Photograph from an automated digital microscope: urine filter membrane, 4× objective.
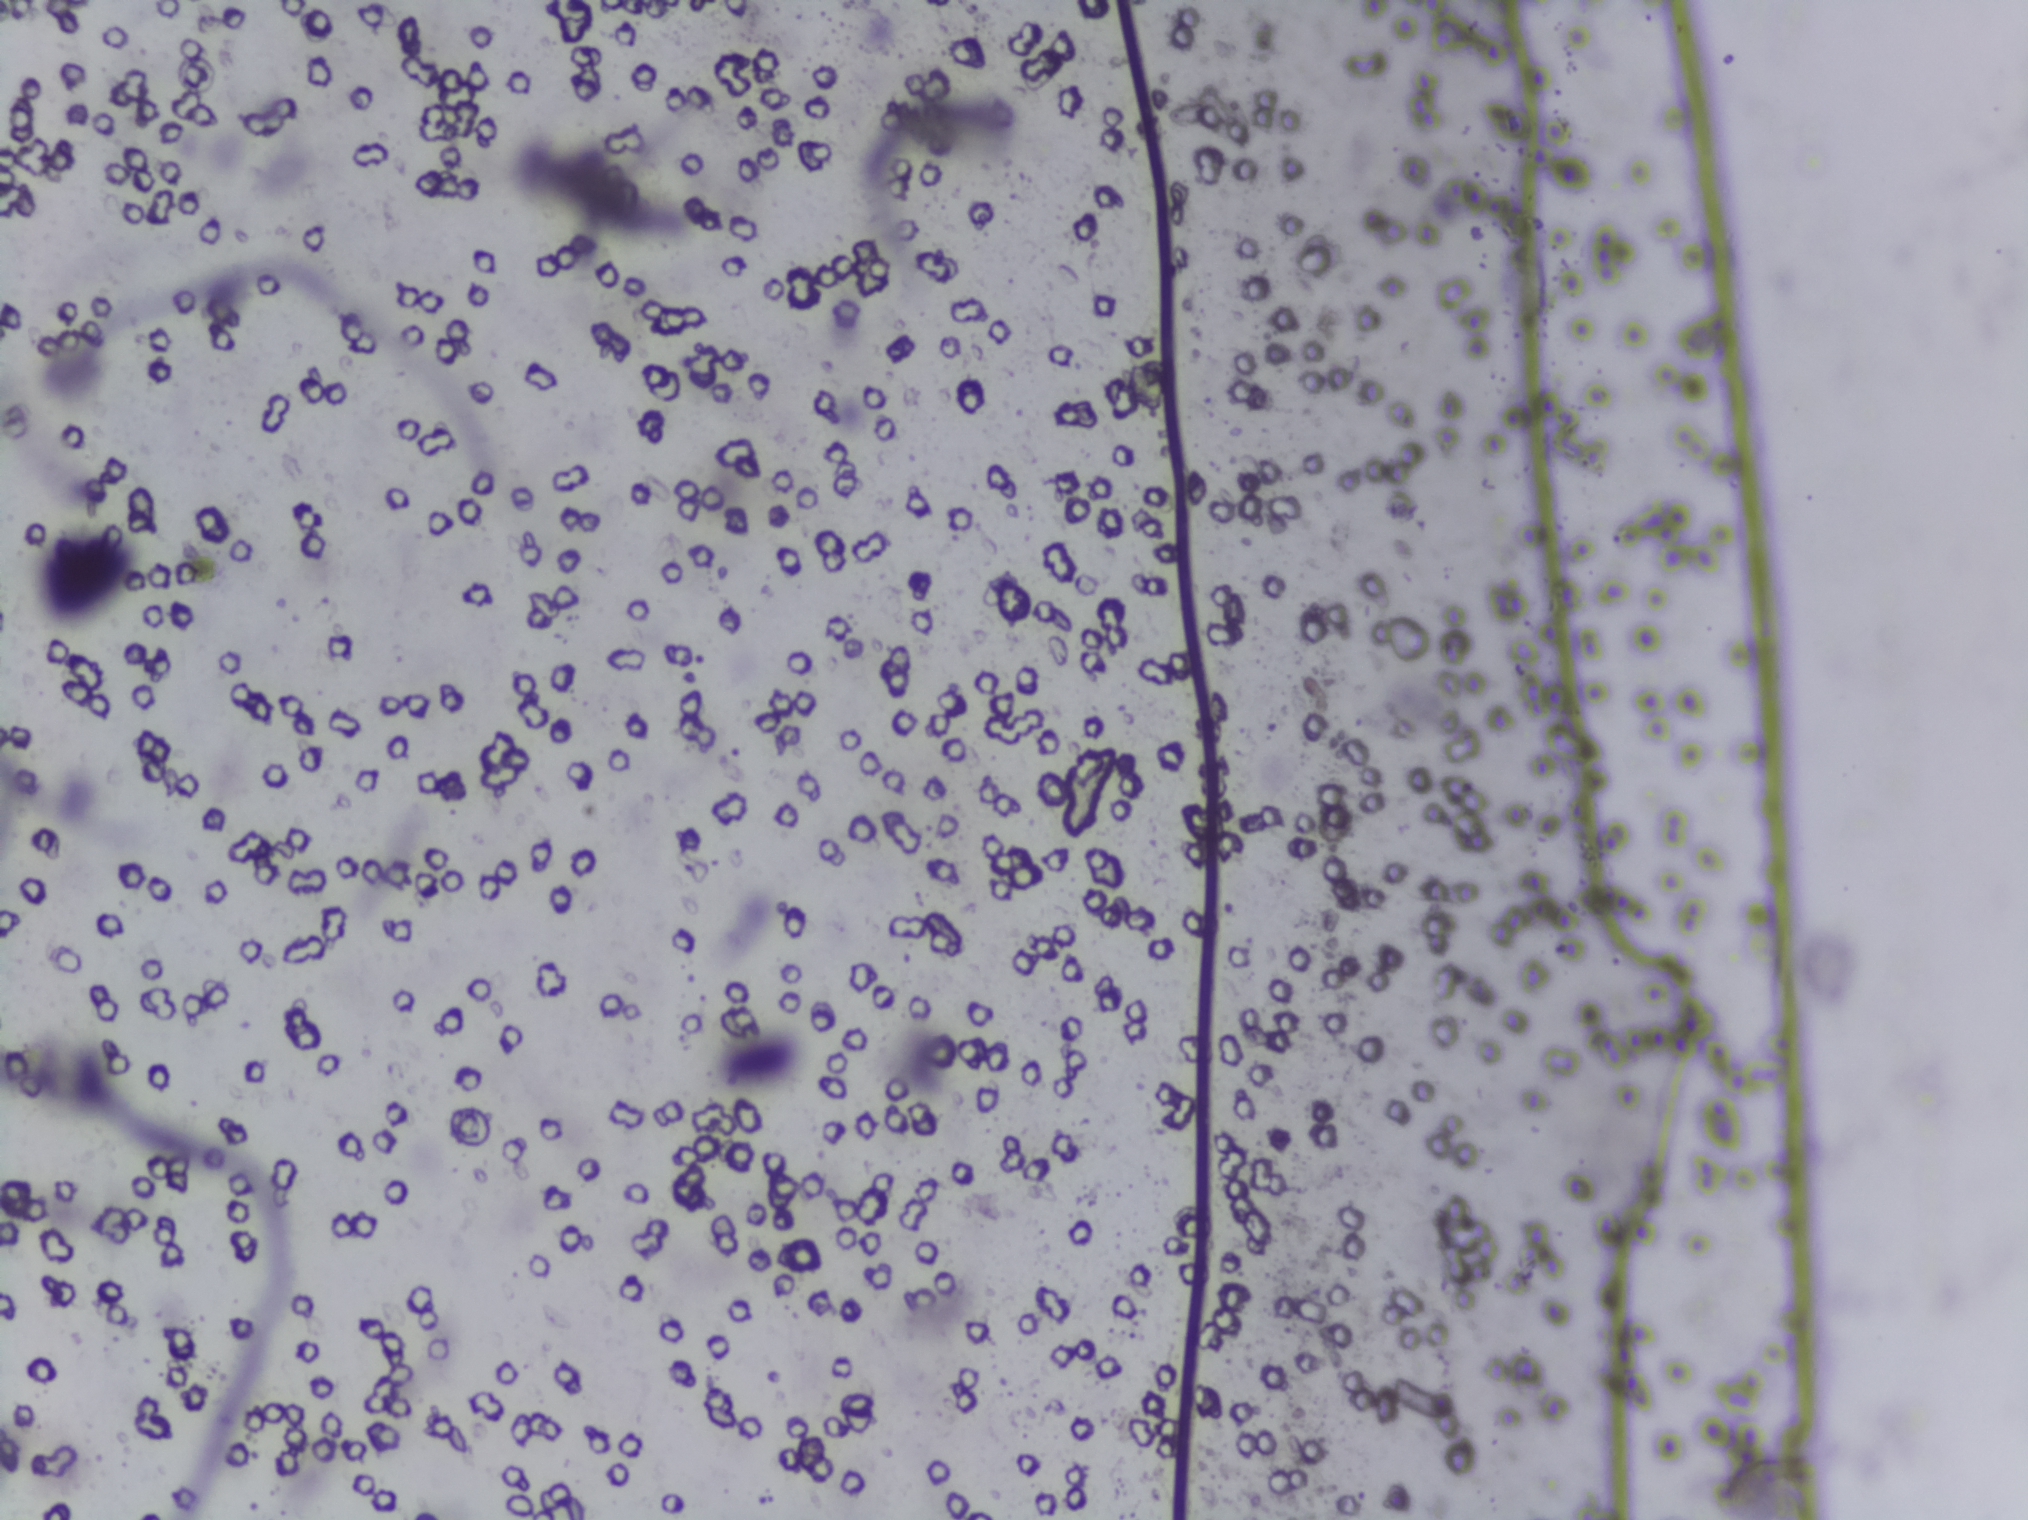
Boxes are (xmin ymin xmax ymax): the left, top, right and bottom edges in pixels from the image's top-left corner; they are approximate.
The expert annotation outlines no Schistosoma egg in this image.